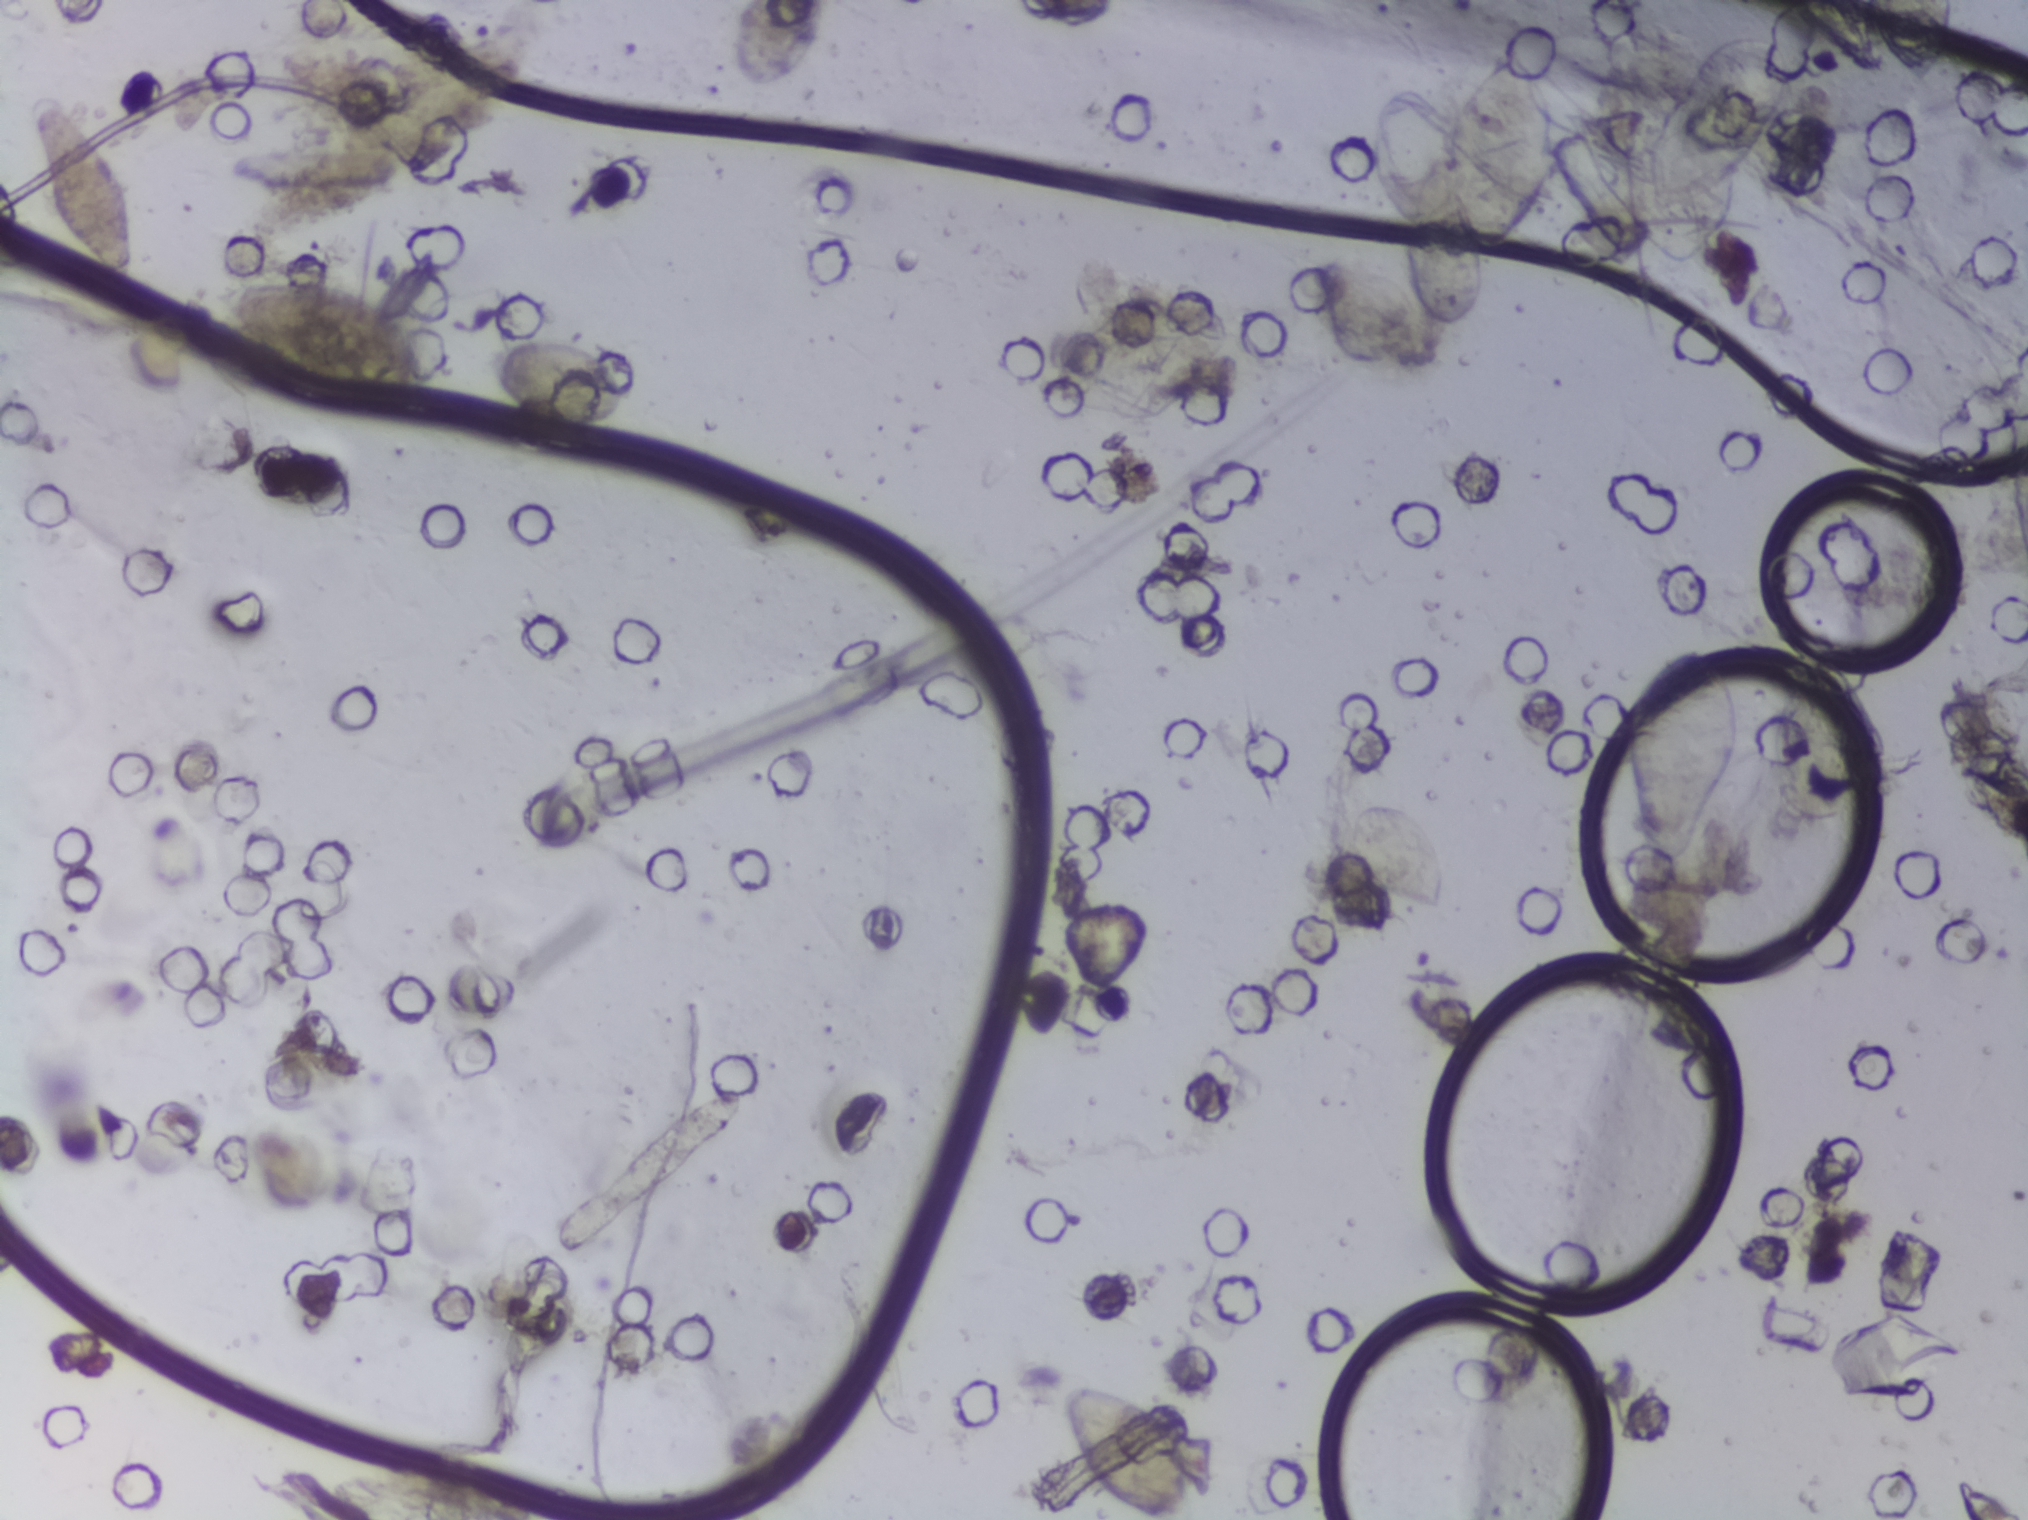
Photograph from an automated digital microscope: urine filter membrane, 4× objective. Field of view: about 1.5 mm wide and 1.1 mm high.
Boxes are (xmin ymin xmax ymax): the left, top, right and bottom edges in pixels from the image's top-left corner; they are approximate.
Schistosoma eggs are outlined in the expert annotation at (xmin=30 ymin=99 xmax=133 ymax=283); (xmin=220 ymin=280 xmax=429 ymax=390); (xmin=478 ymin=340 xmax=626 ymax=425); (xmin=735 ymin=0 xmax=827 ymax=88) (reaching the top edge of the frame); (xmin=1062 ymin=1382 xmax=1193 ymax=1518); (xmin=1345 ymin=804 xmax=1443 ymax=912); (xmin=1401 ymin=49 xmax=1554 ymax=330); (xmin=1622 ymin=640 xmax=1741 ymax=869); (xmin=1647 ymin=32 xmax=1796 ymax=215); (xmin=1772 ymin=636 xmax=1879 ymax=832); (xmin=1867 ymin=0 xmax=1952 ymax=85) (reaching the top edge of the frame) (left to right). The marked pixels themselves, not the boxes around them, cover about 4.8% of the image. An outlined area can hold more than one egg.